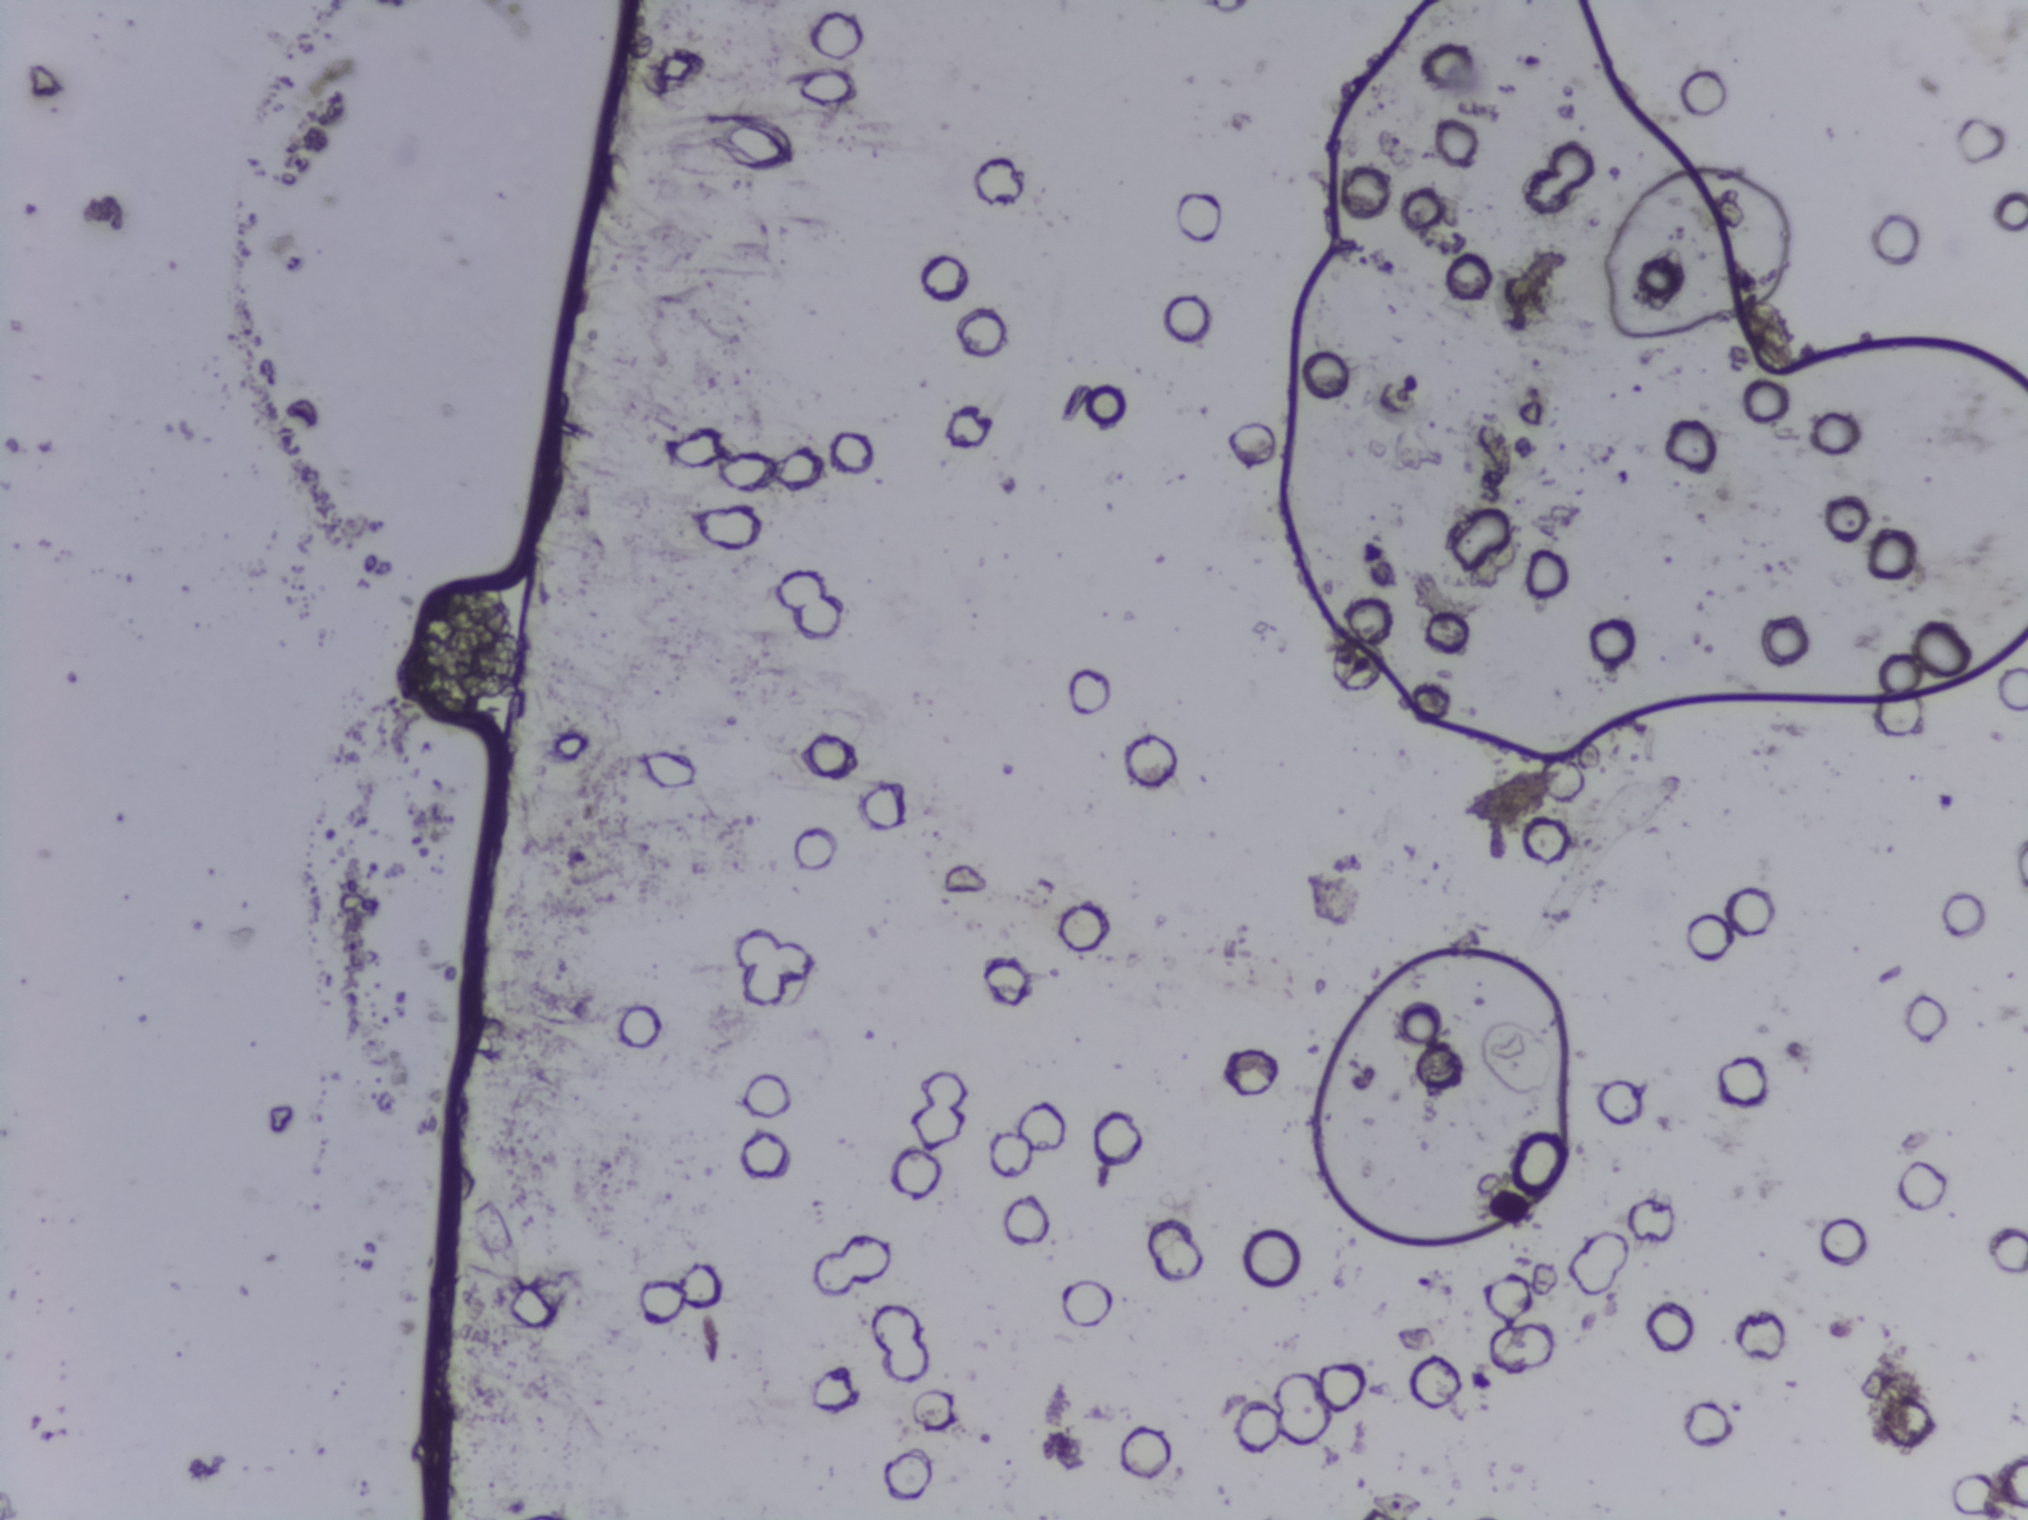
Urine filter membrane photographed through a 4× microscope objective. The field of view is about 1.5 mm × 1.1 mm.
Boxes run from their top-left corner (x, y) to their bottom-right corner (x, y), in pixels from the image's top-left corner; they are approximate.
Schistosoma eggs: none outlined.